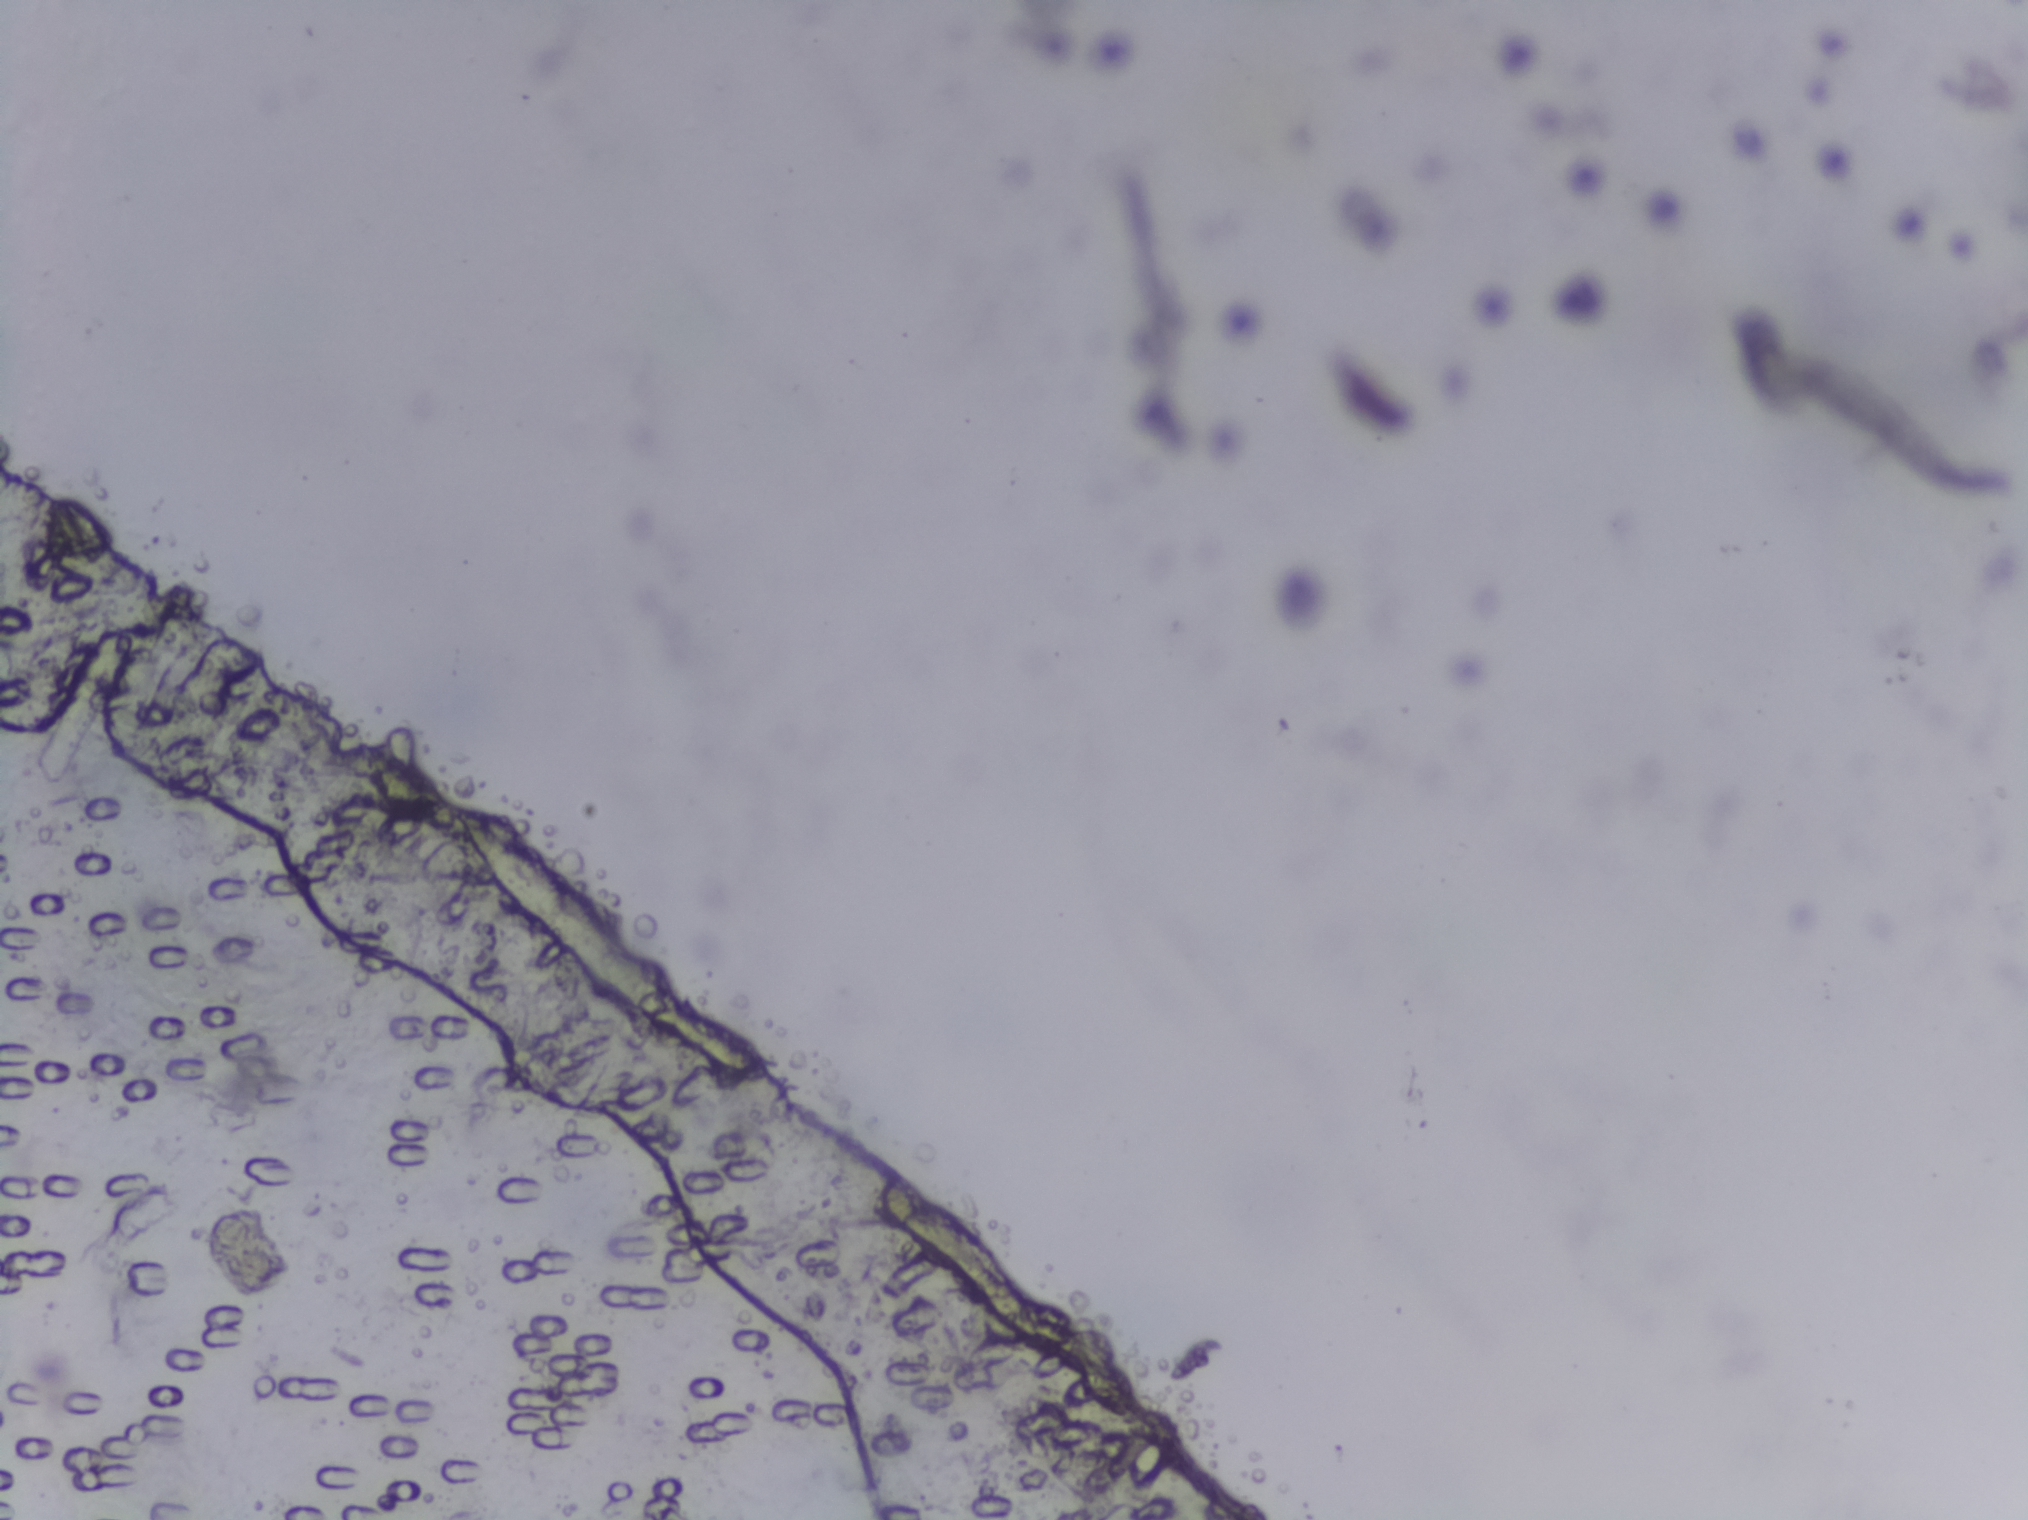
Urine filtration membrane under a 4× objective, photographed by an automated digital microscope. Field of view: about 1.5 mm wide and 1.1 mm high.
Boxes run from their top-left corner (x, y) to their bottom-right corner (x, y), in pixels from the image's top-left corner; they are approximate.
The expert annotation marks no Schistosoma egg in this field of view.